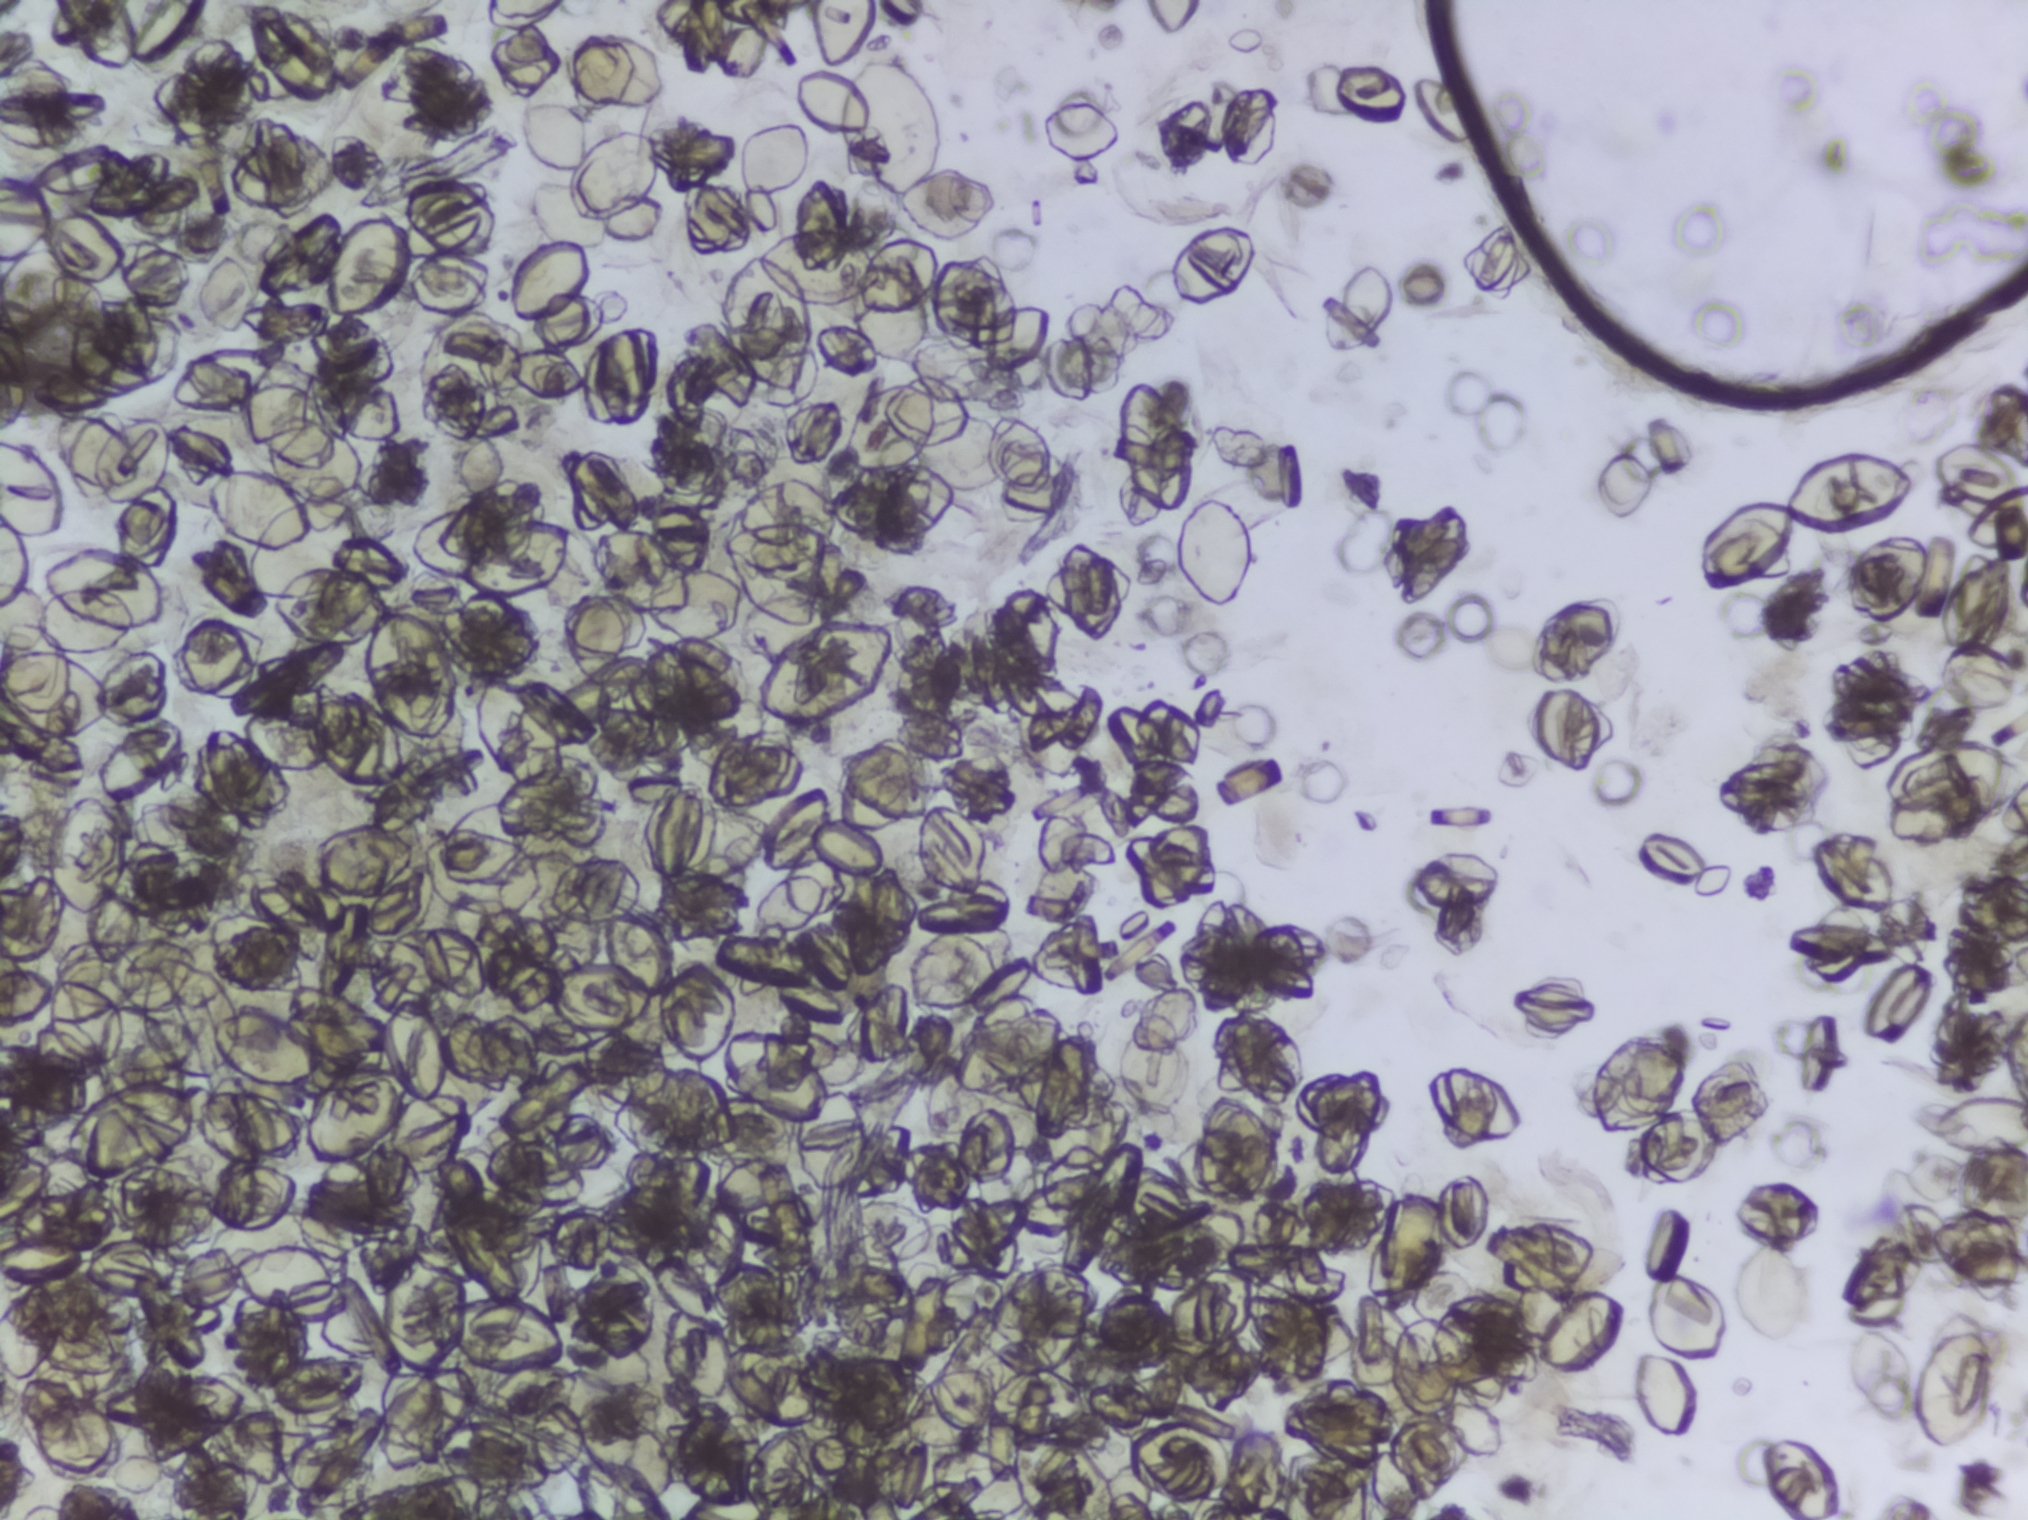
One field of view of a urine filter membrane, 4× objective, 2028 × 1520 pixels. The image covers about 1.5 × 1.1 mm of the membrane.
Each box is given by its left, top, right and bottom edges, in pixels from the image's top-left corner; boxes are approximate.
Schistosoma eggs: none outlined.